Urine filtration membrane under a 4× objective, photographed by an automated digital microscope. The field of view is about 1.5 mm × 1.1 mm.
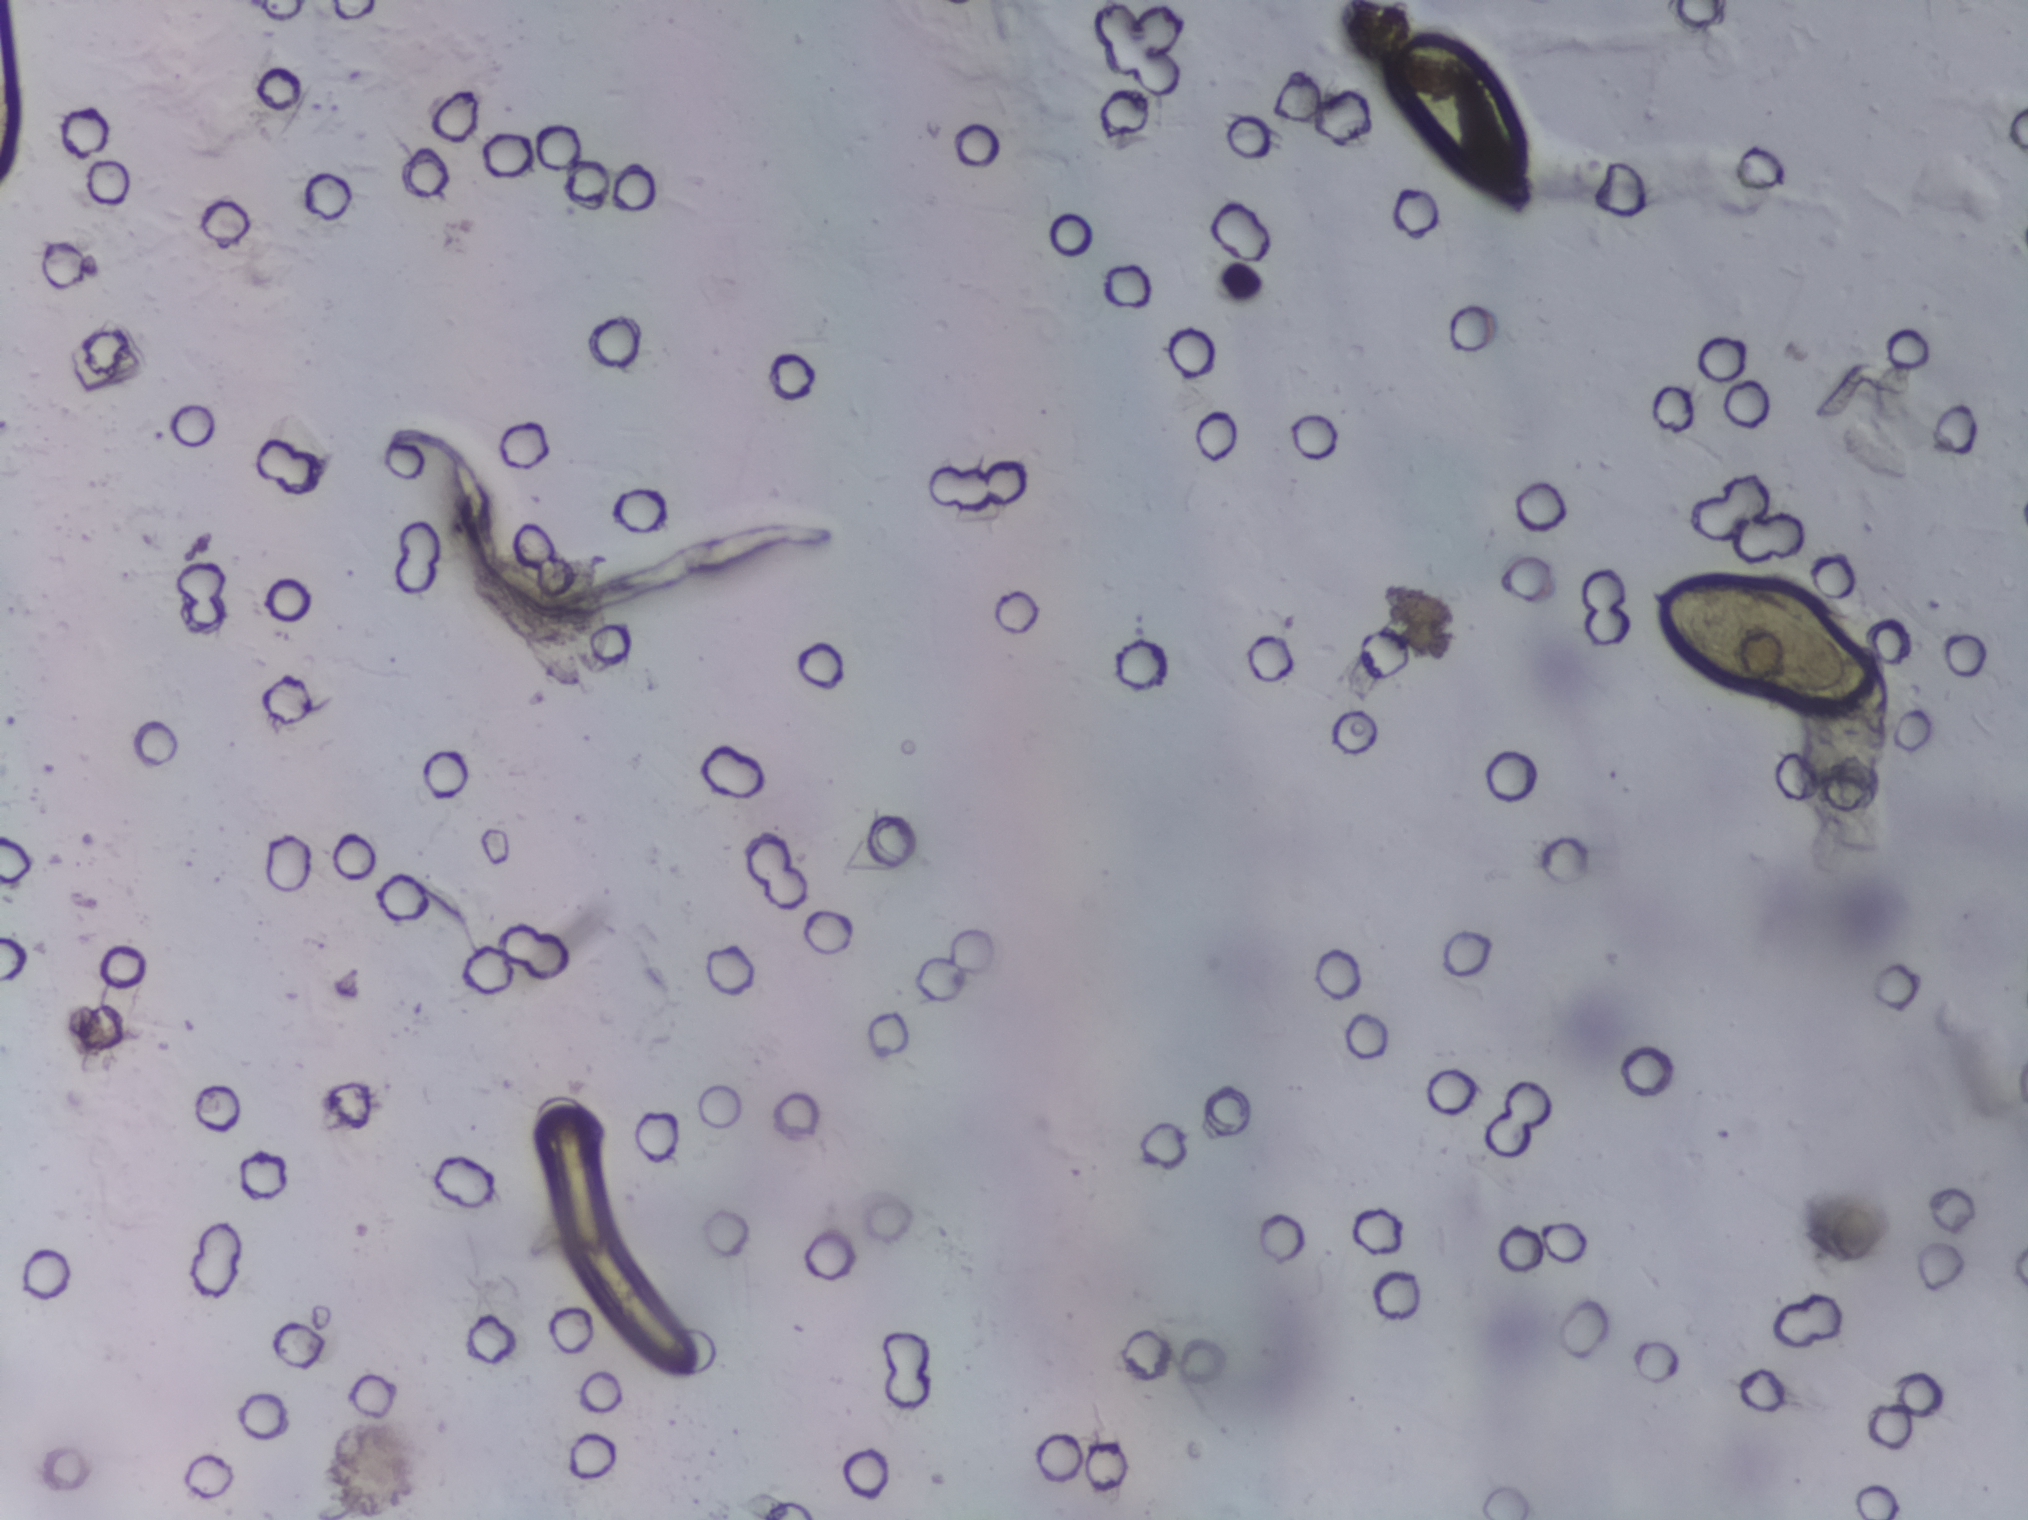
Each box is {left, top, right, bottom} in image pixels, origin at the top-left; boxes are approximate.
Areas outlined as Schistosoma eggs: {1385, 32, 1532, 208}; {1635, 573, 1885, 816}. The marked pixels themselves, not the boxes around them, cover about 1.5% of the image. A single outlined area may contain several eggs. Any one outlined egg may, rarely, be S. mansoni rather than S. haematobium.